Microscope photograph (4× objective) of a membrane that a urine sample was filtered through.
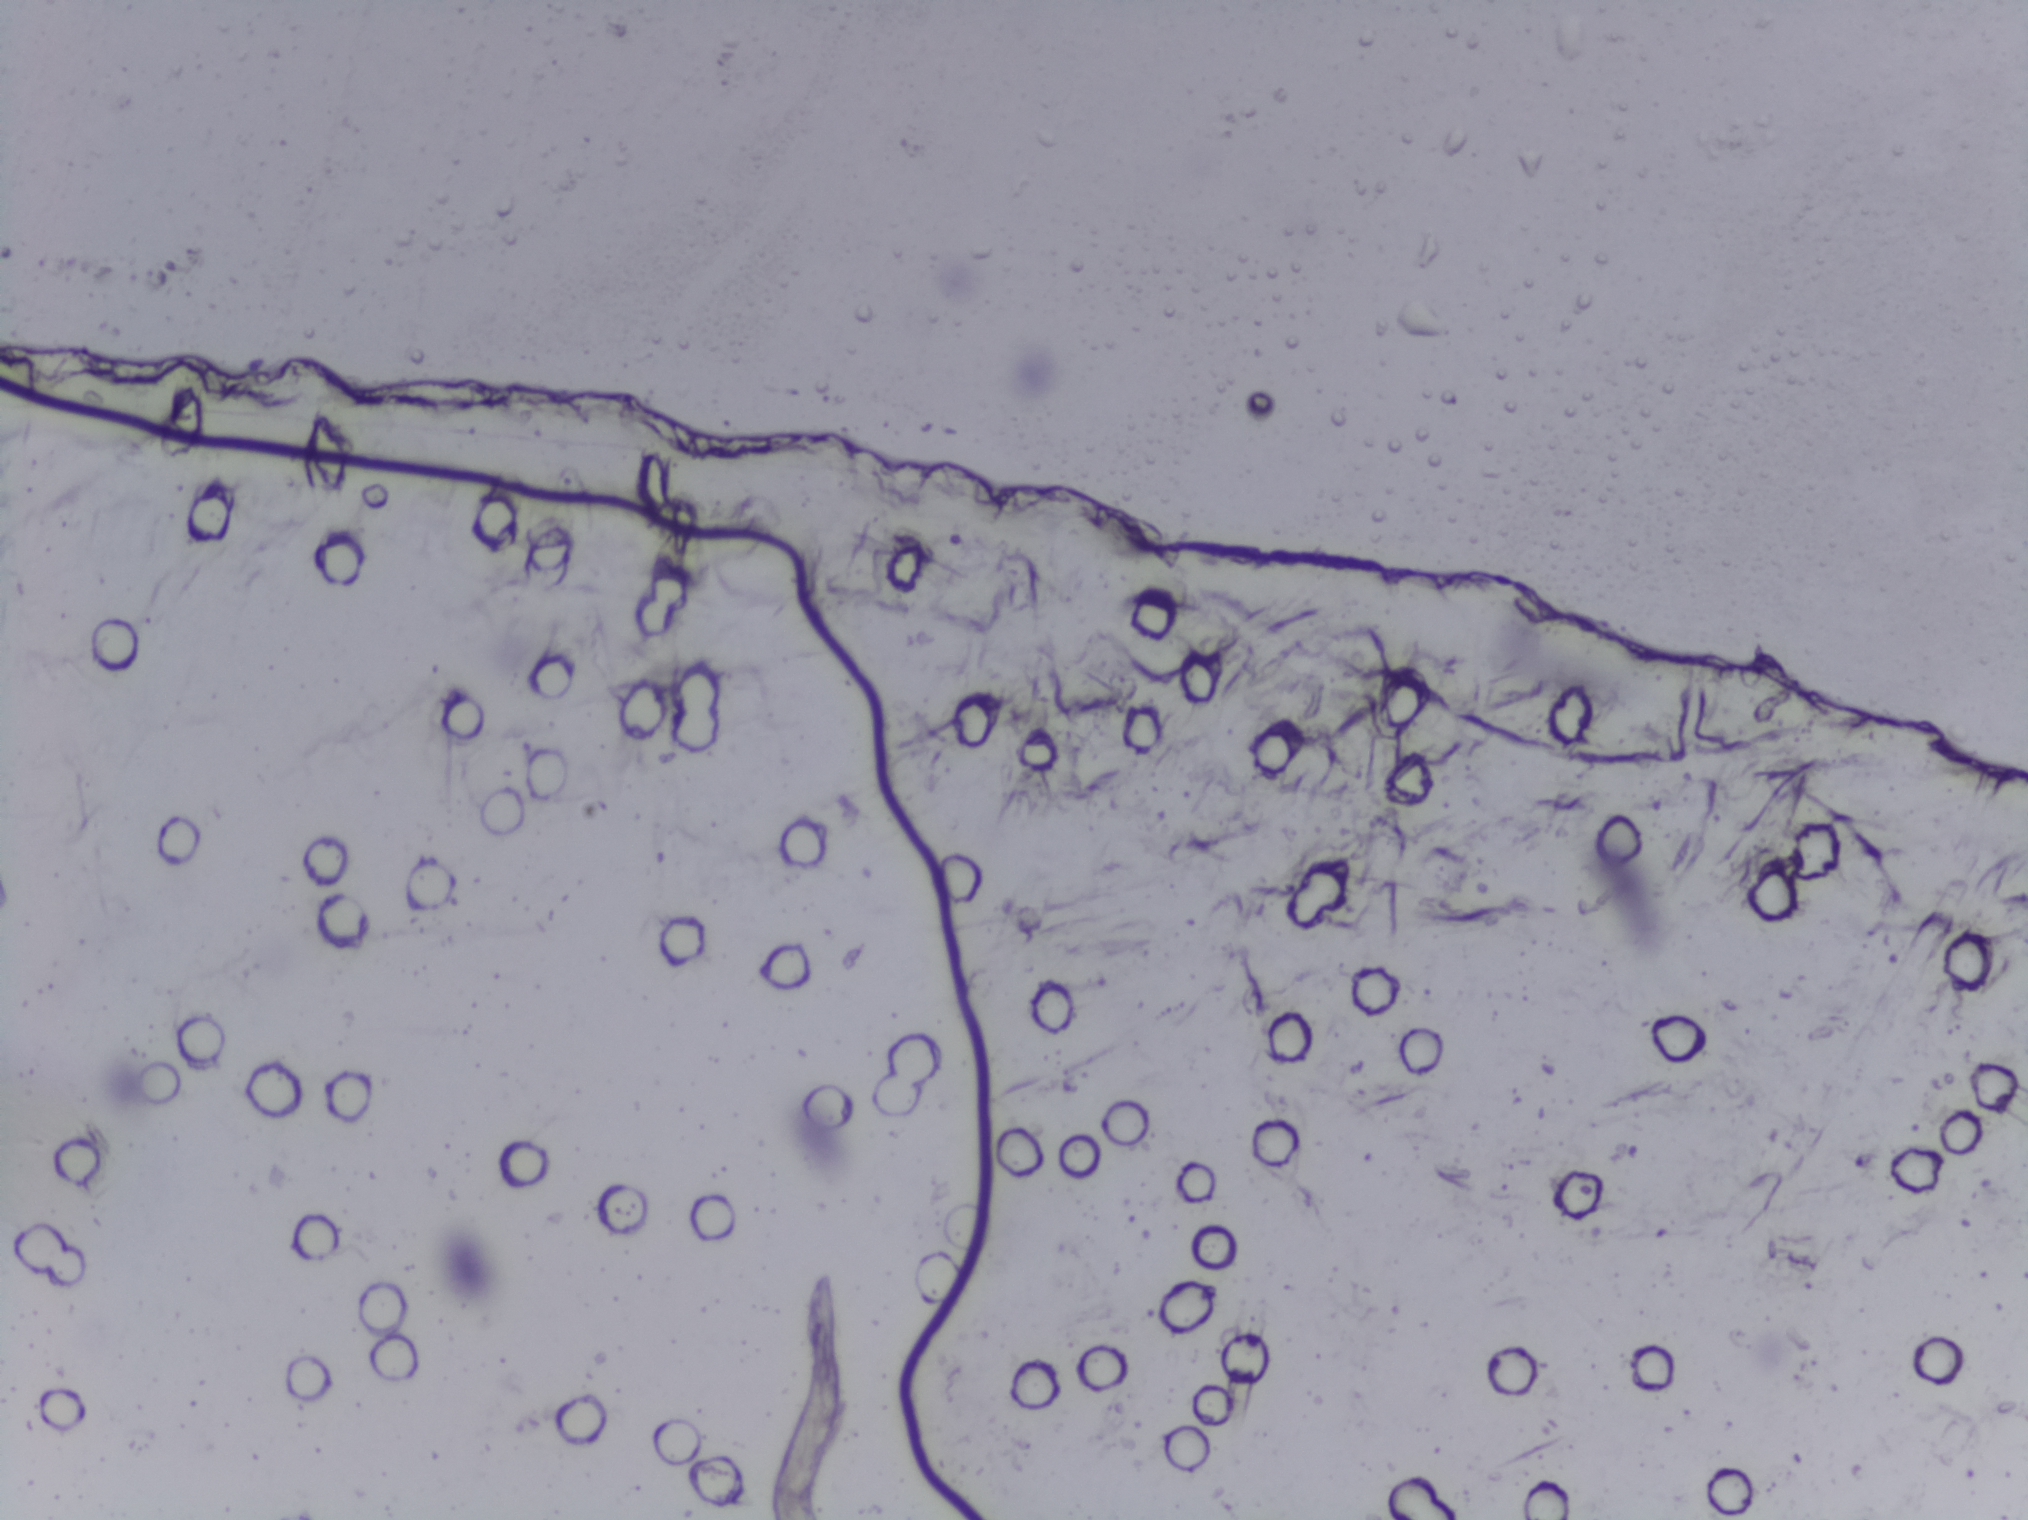
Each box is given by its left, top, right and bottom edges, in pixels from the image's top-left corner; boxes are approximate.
The expert annotation outlines no Schistosoma egg in this image.